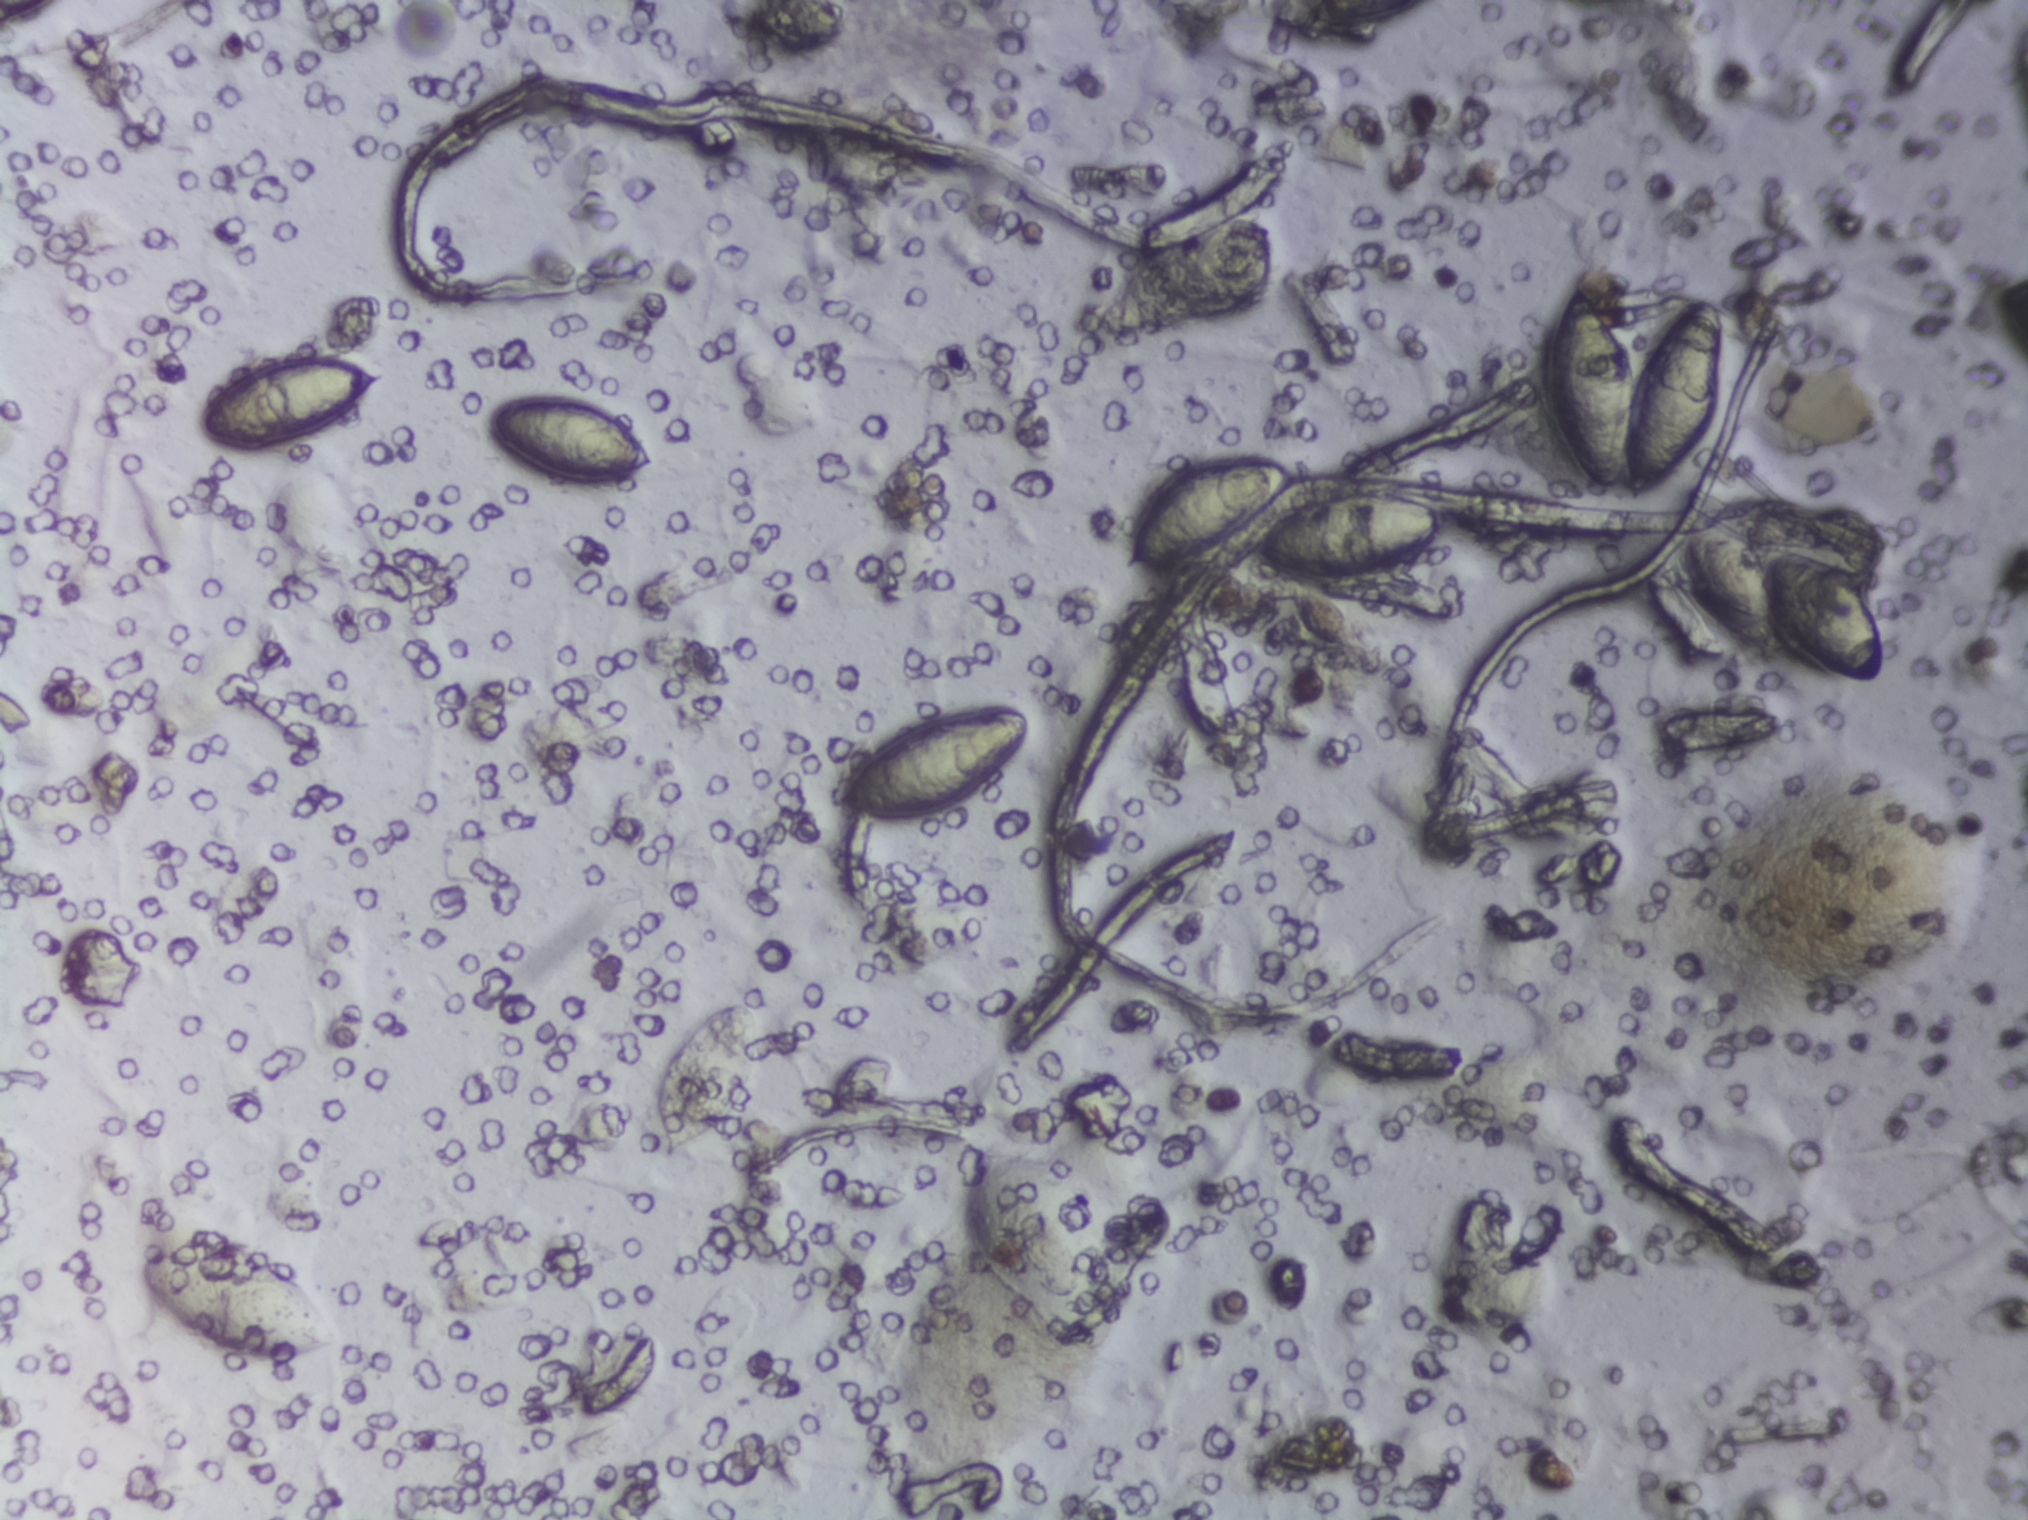
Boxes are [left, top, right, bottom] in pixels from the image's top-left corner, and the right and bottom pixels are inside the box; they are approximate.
{"schistosoma_egg_areas_xyxy_px": [[136, 1245, 346, 1363], [190, 351, 390, 455], [476, 391, 655, 483], [831, 699, 1033, 821], [1117, 451, 1293, 576], [1242, 487, 1448, 582], [1307, 0, 1428, 27], [1542, 280, 1727, 501], [1677, 506, 1887, 688]]} Area 7 reaches the top edge of the frame.
Eggs that touch can end up inside the same outlined area.
Photograph from an automated digital microscope: urine filter membrane, 4× objective. Field of view: about 1.5 mm wide and 1.1 mm high.